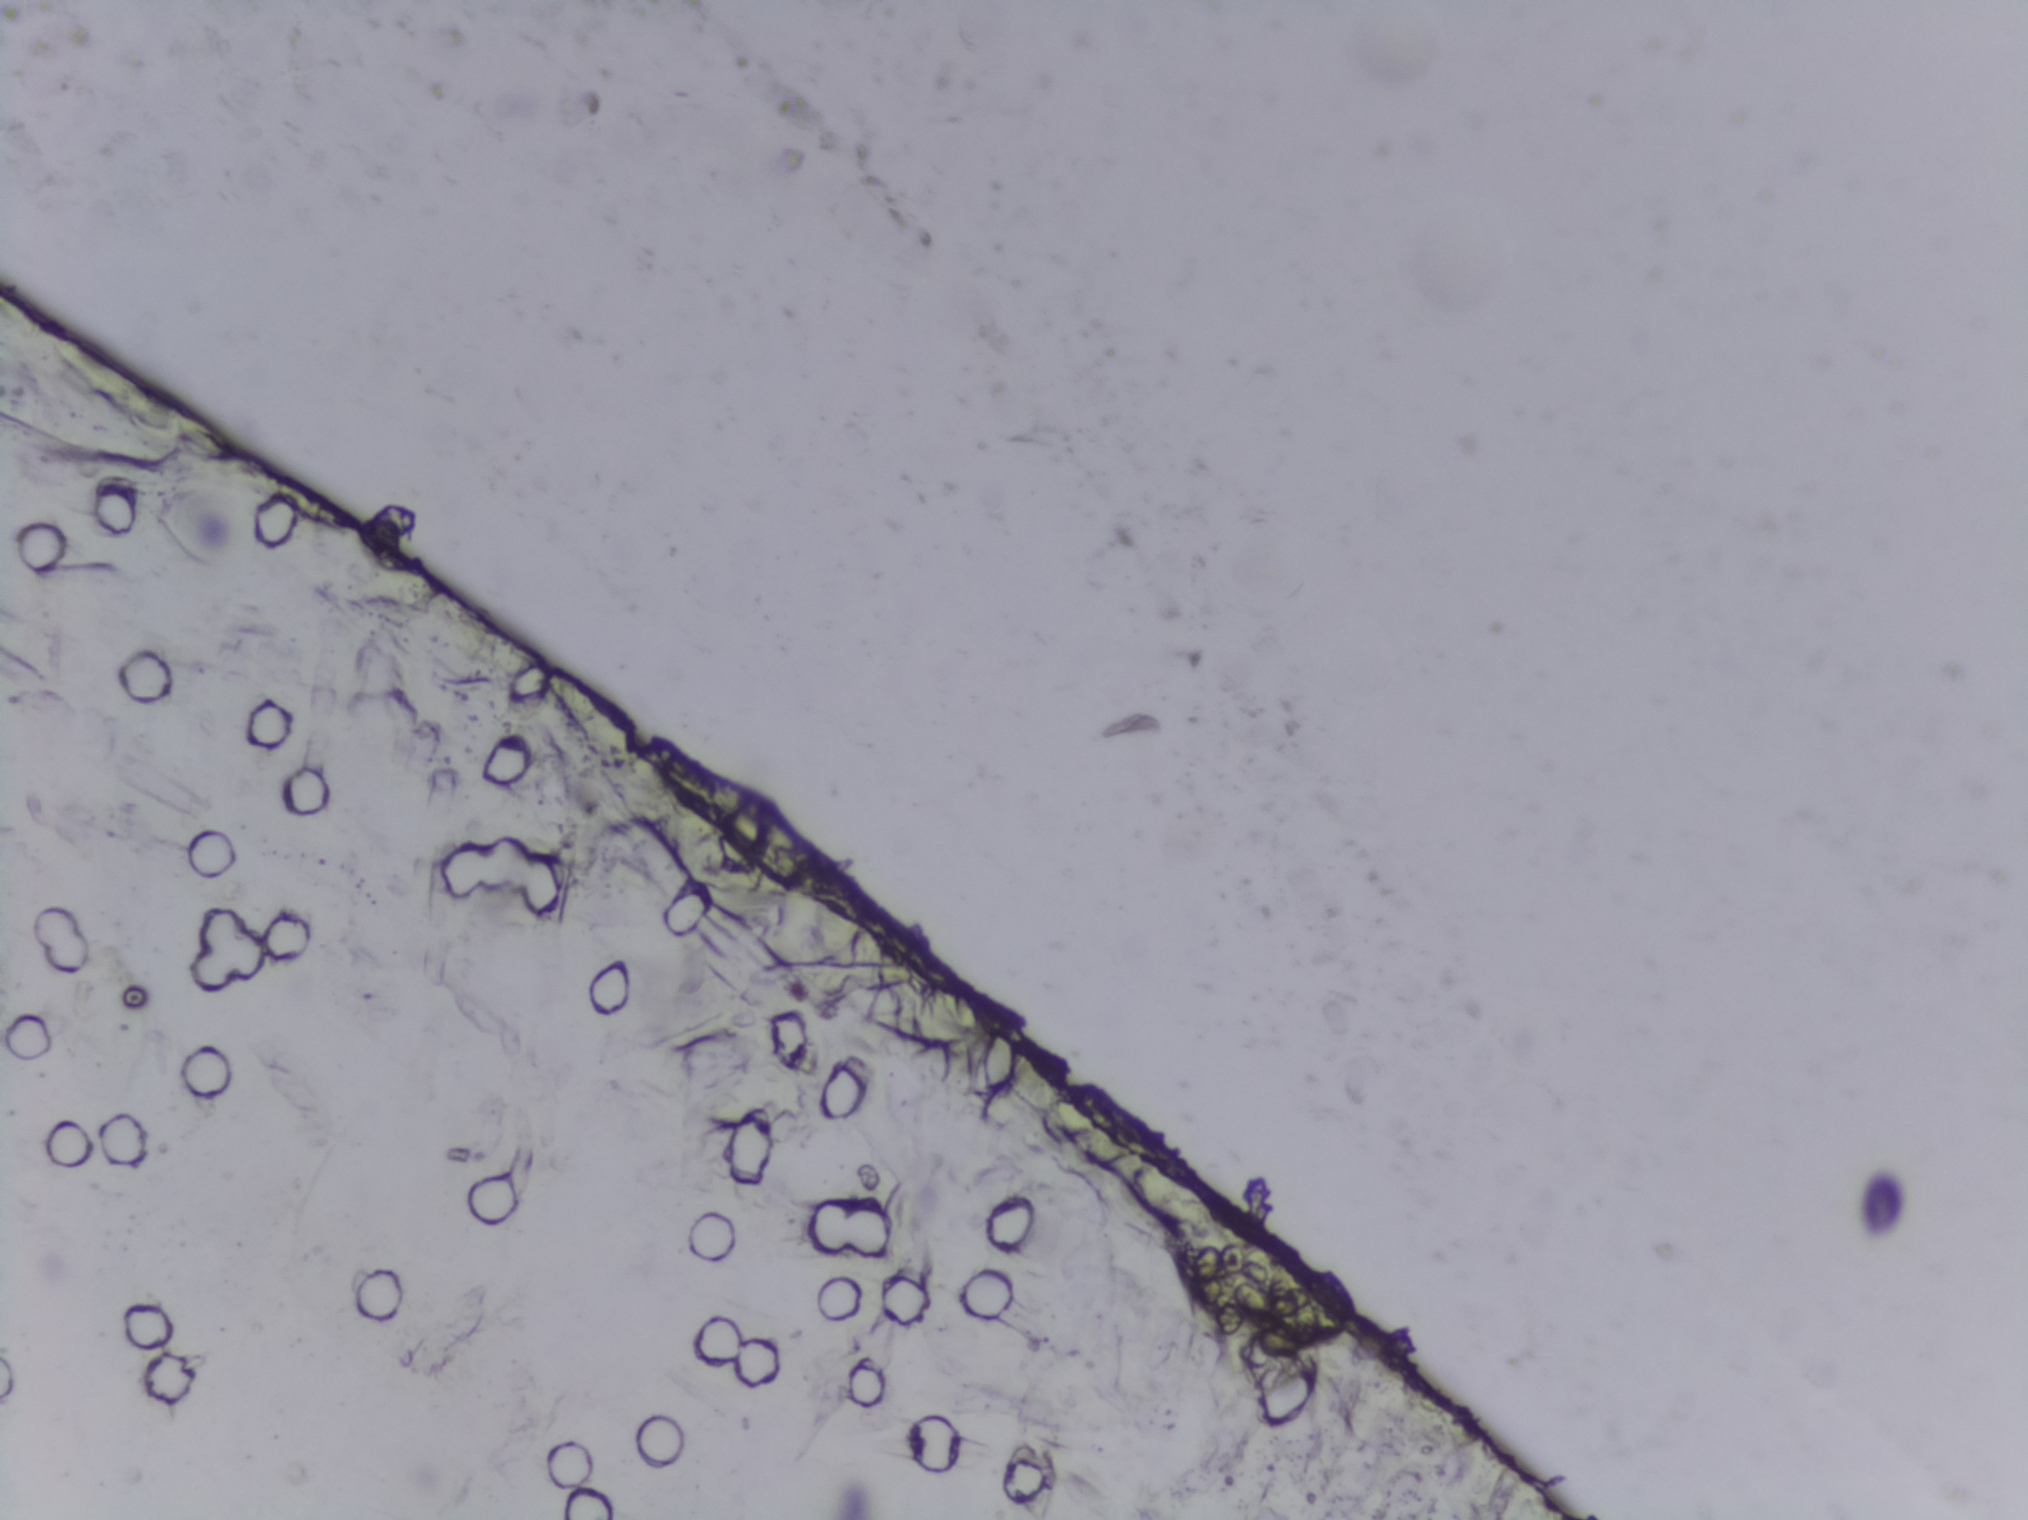
Photomicrograph of a urine filtration membrane, 4× objective.
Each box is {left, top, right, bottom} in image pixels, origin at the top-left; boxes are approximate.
No area of this image was outlined as a Schistosoma egg.